Photograph from an automated digital microscope: urine filter membrane, 4× objective.
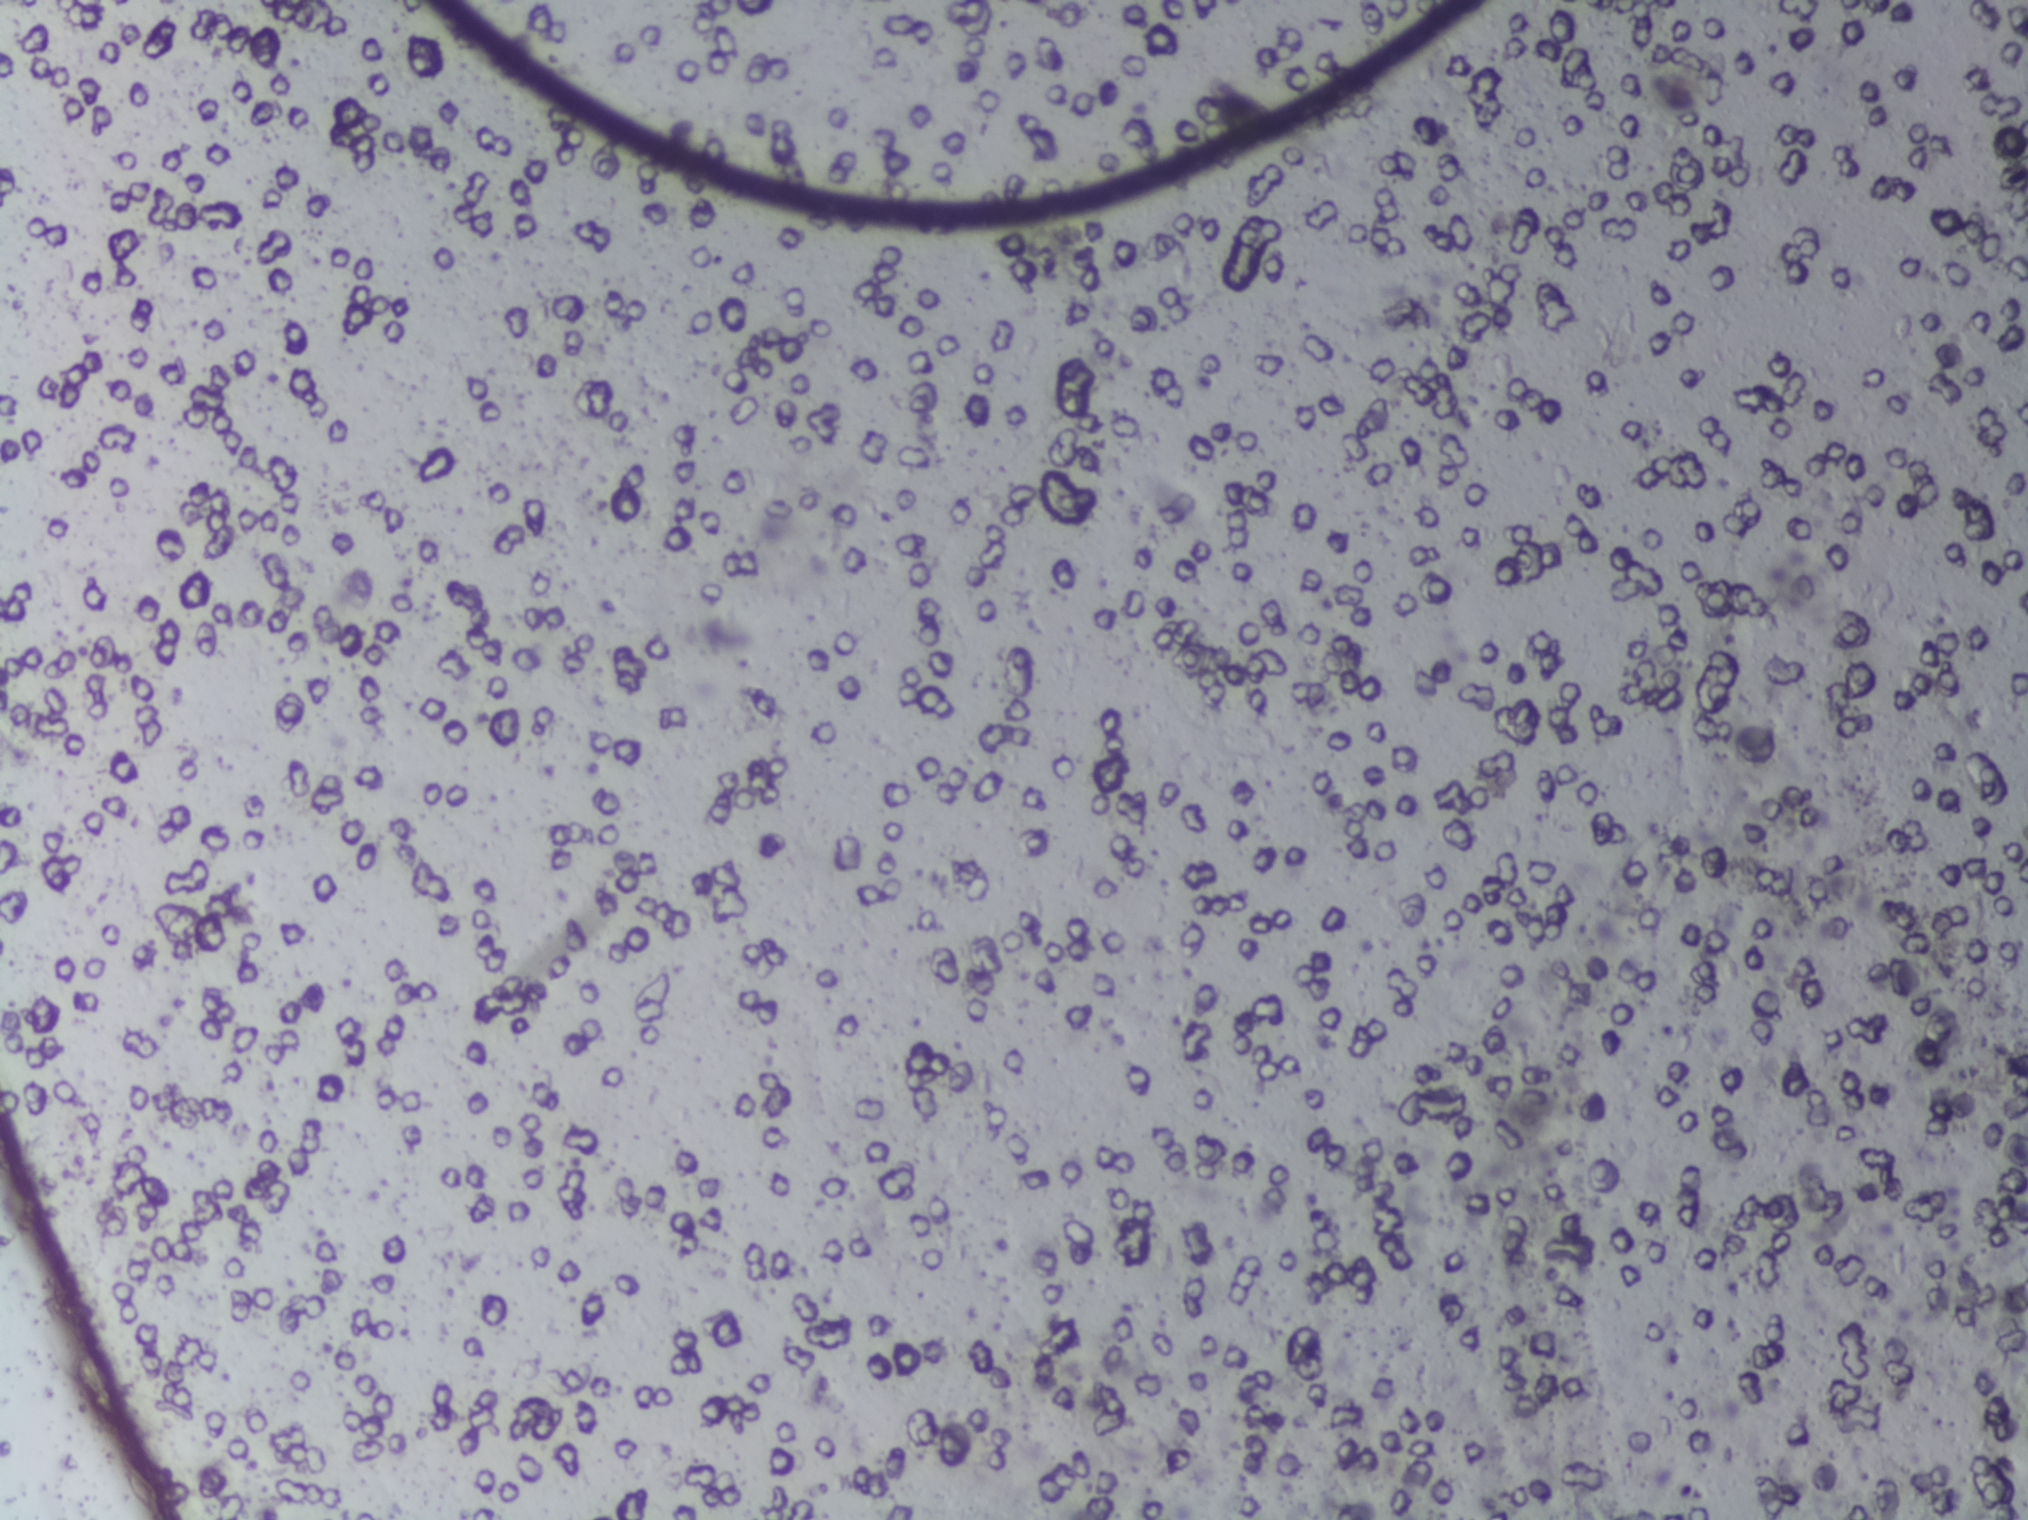
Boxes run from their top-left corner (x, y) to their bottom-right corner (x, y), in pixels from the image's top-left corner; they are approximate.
No area of this image was outlined as a Schistosoma egg.